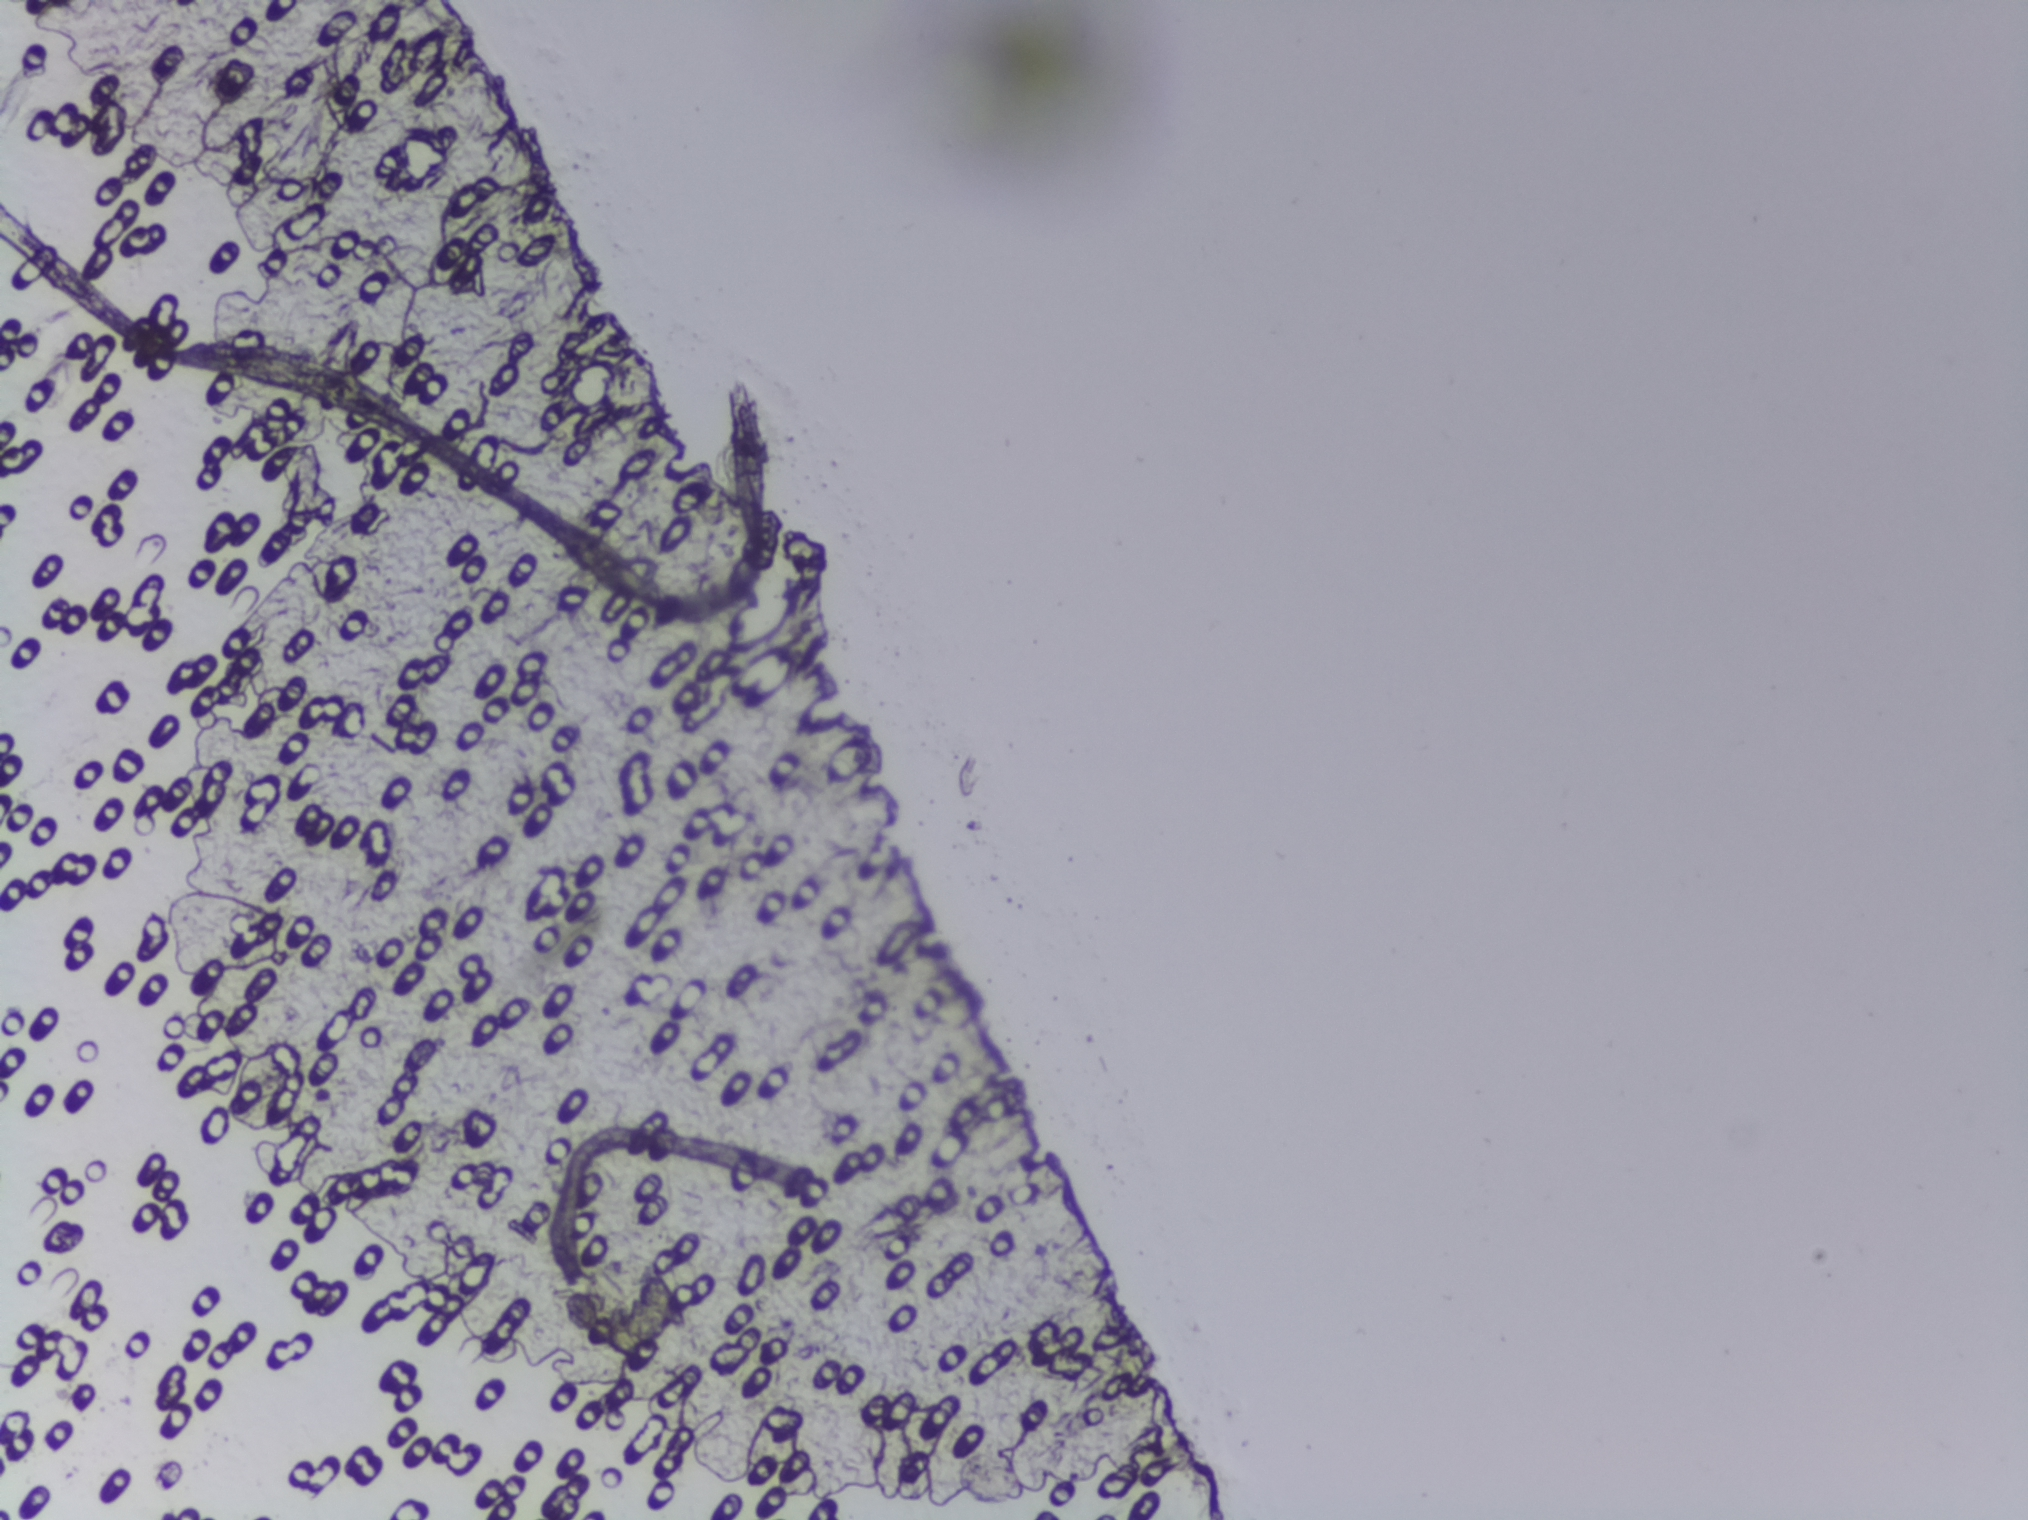
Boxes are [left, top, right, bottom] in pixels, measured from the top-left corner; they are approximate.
Schistosoma eggs: none outlined.
Photomicrograph of a urine filtration membrane, 4× objective.